One field of view of a urine filter membrane, 4× objective, 2028 × 1520 pixels.
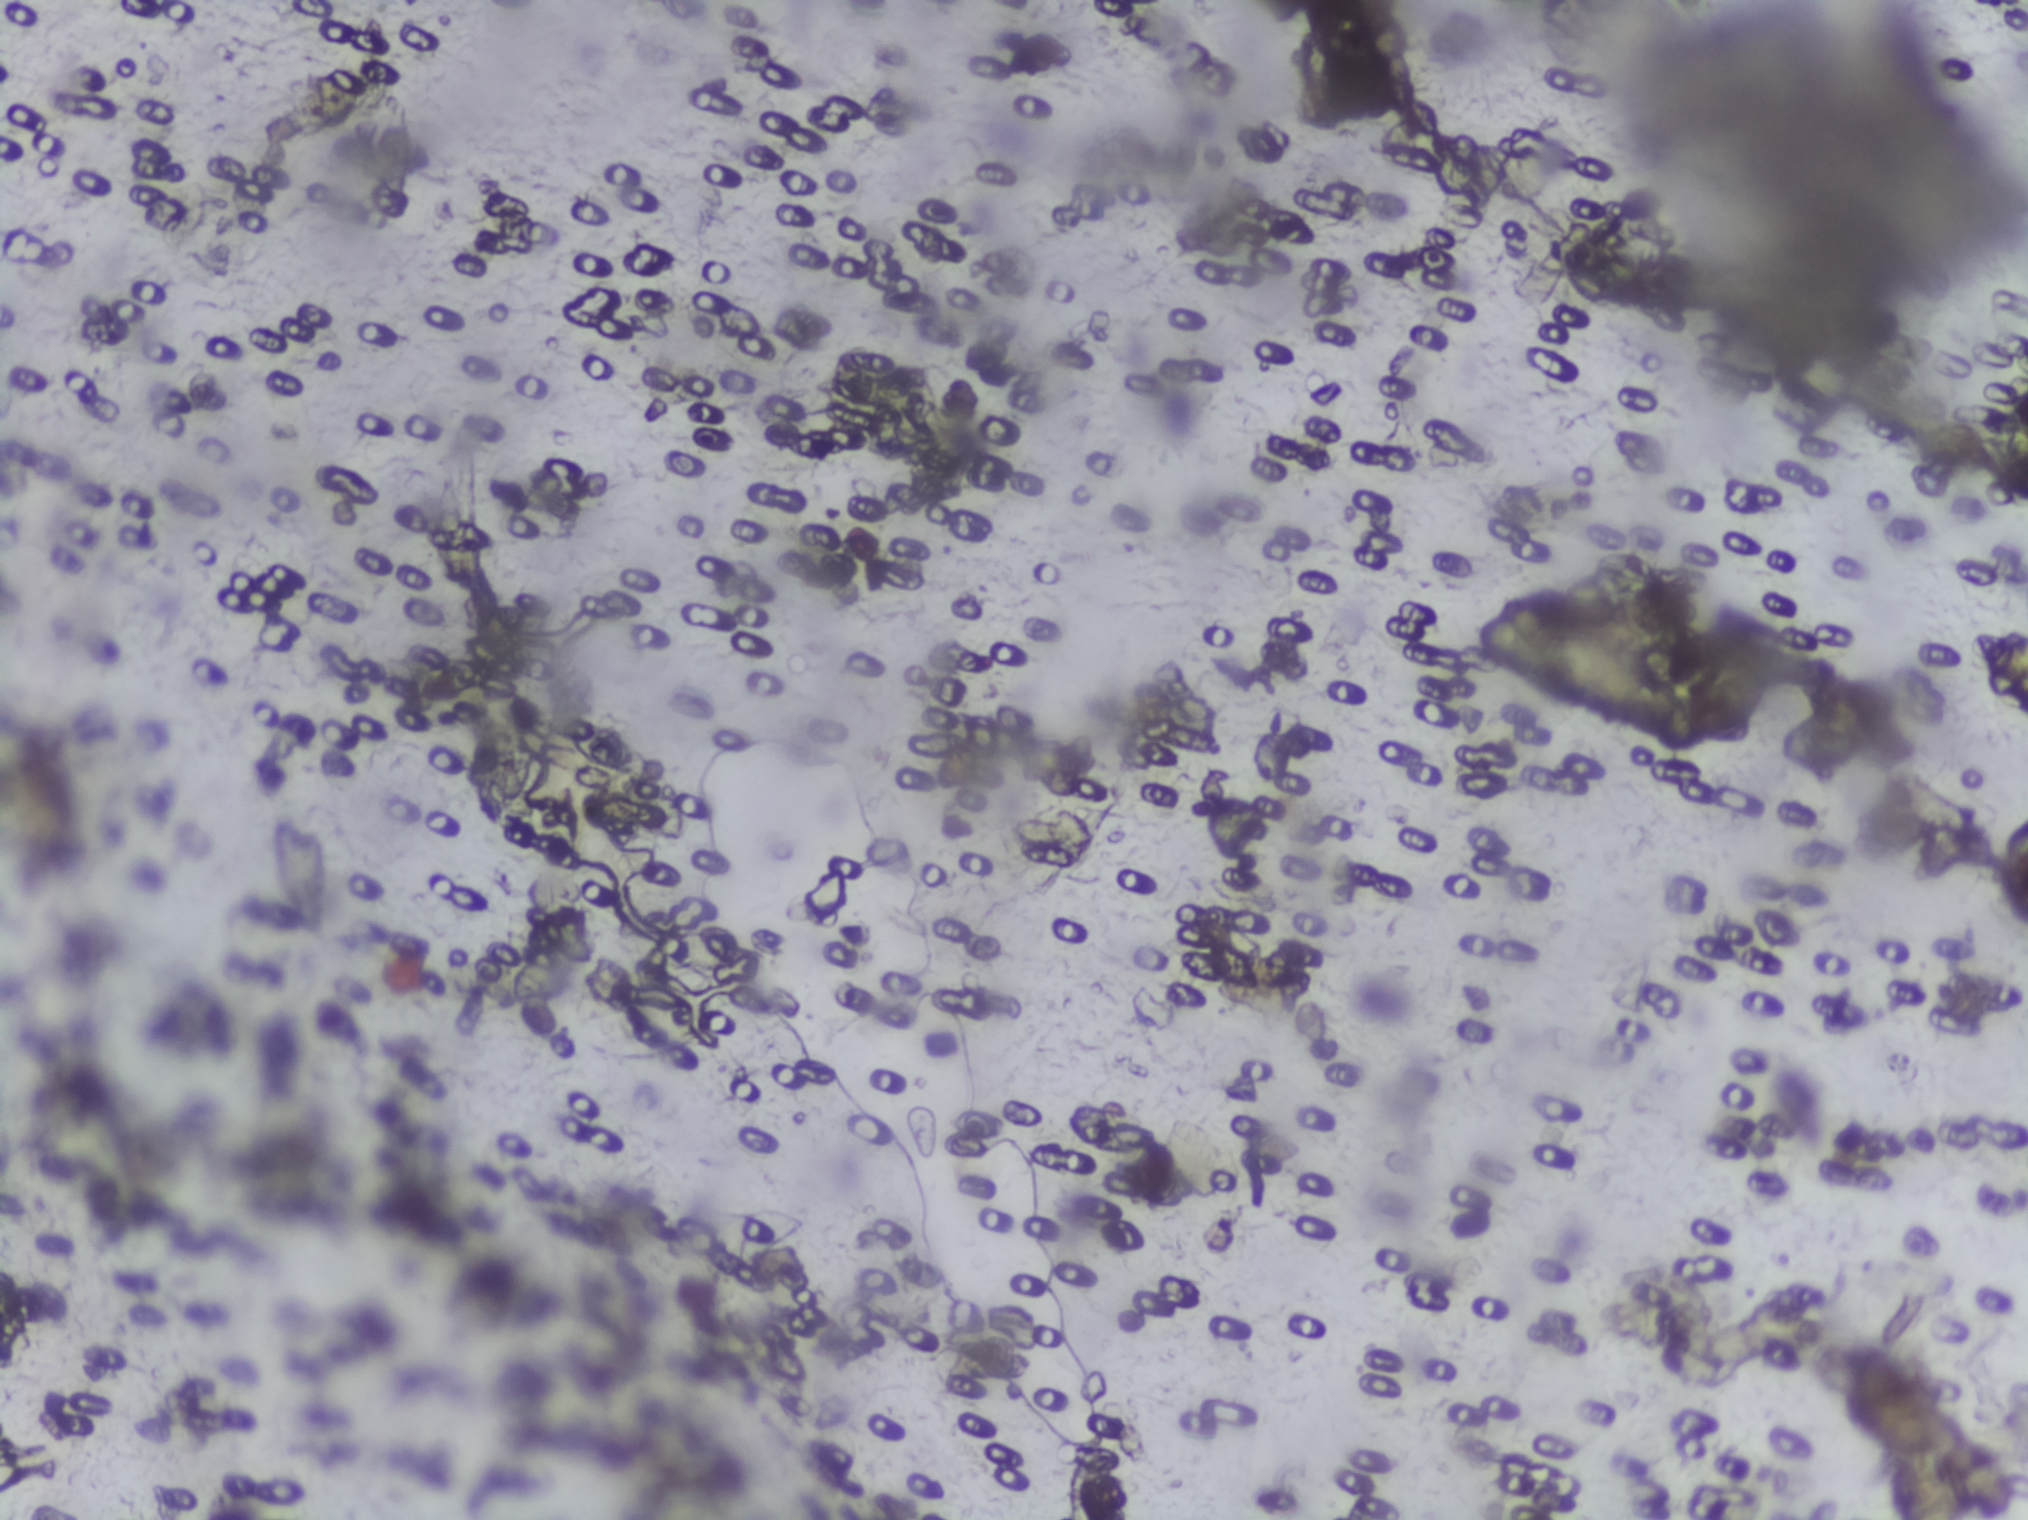
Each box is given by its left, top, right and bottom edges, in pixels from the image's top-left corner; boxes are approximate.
The expert annotation outlines no Schistosoma egg in this image.